Photograph from an automated digital microscope: urine filter membrane, 4× objective. The field of view is about 1.5 mm × 1.1 mm.
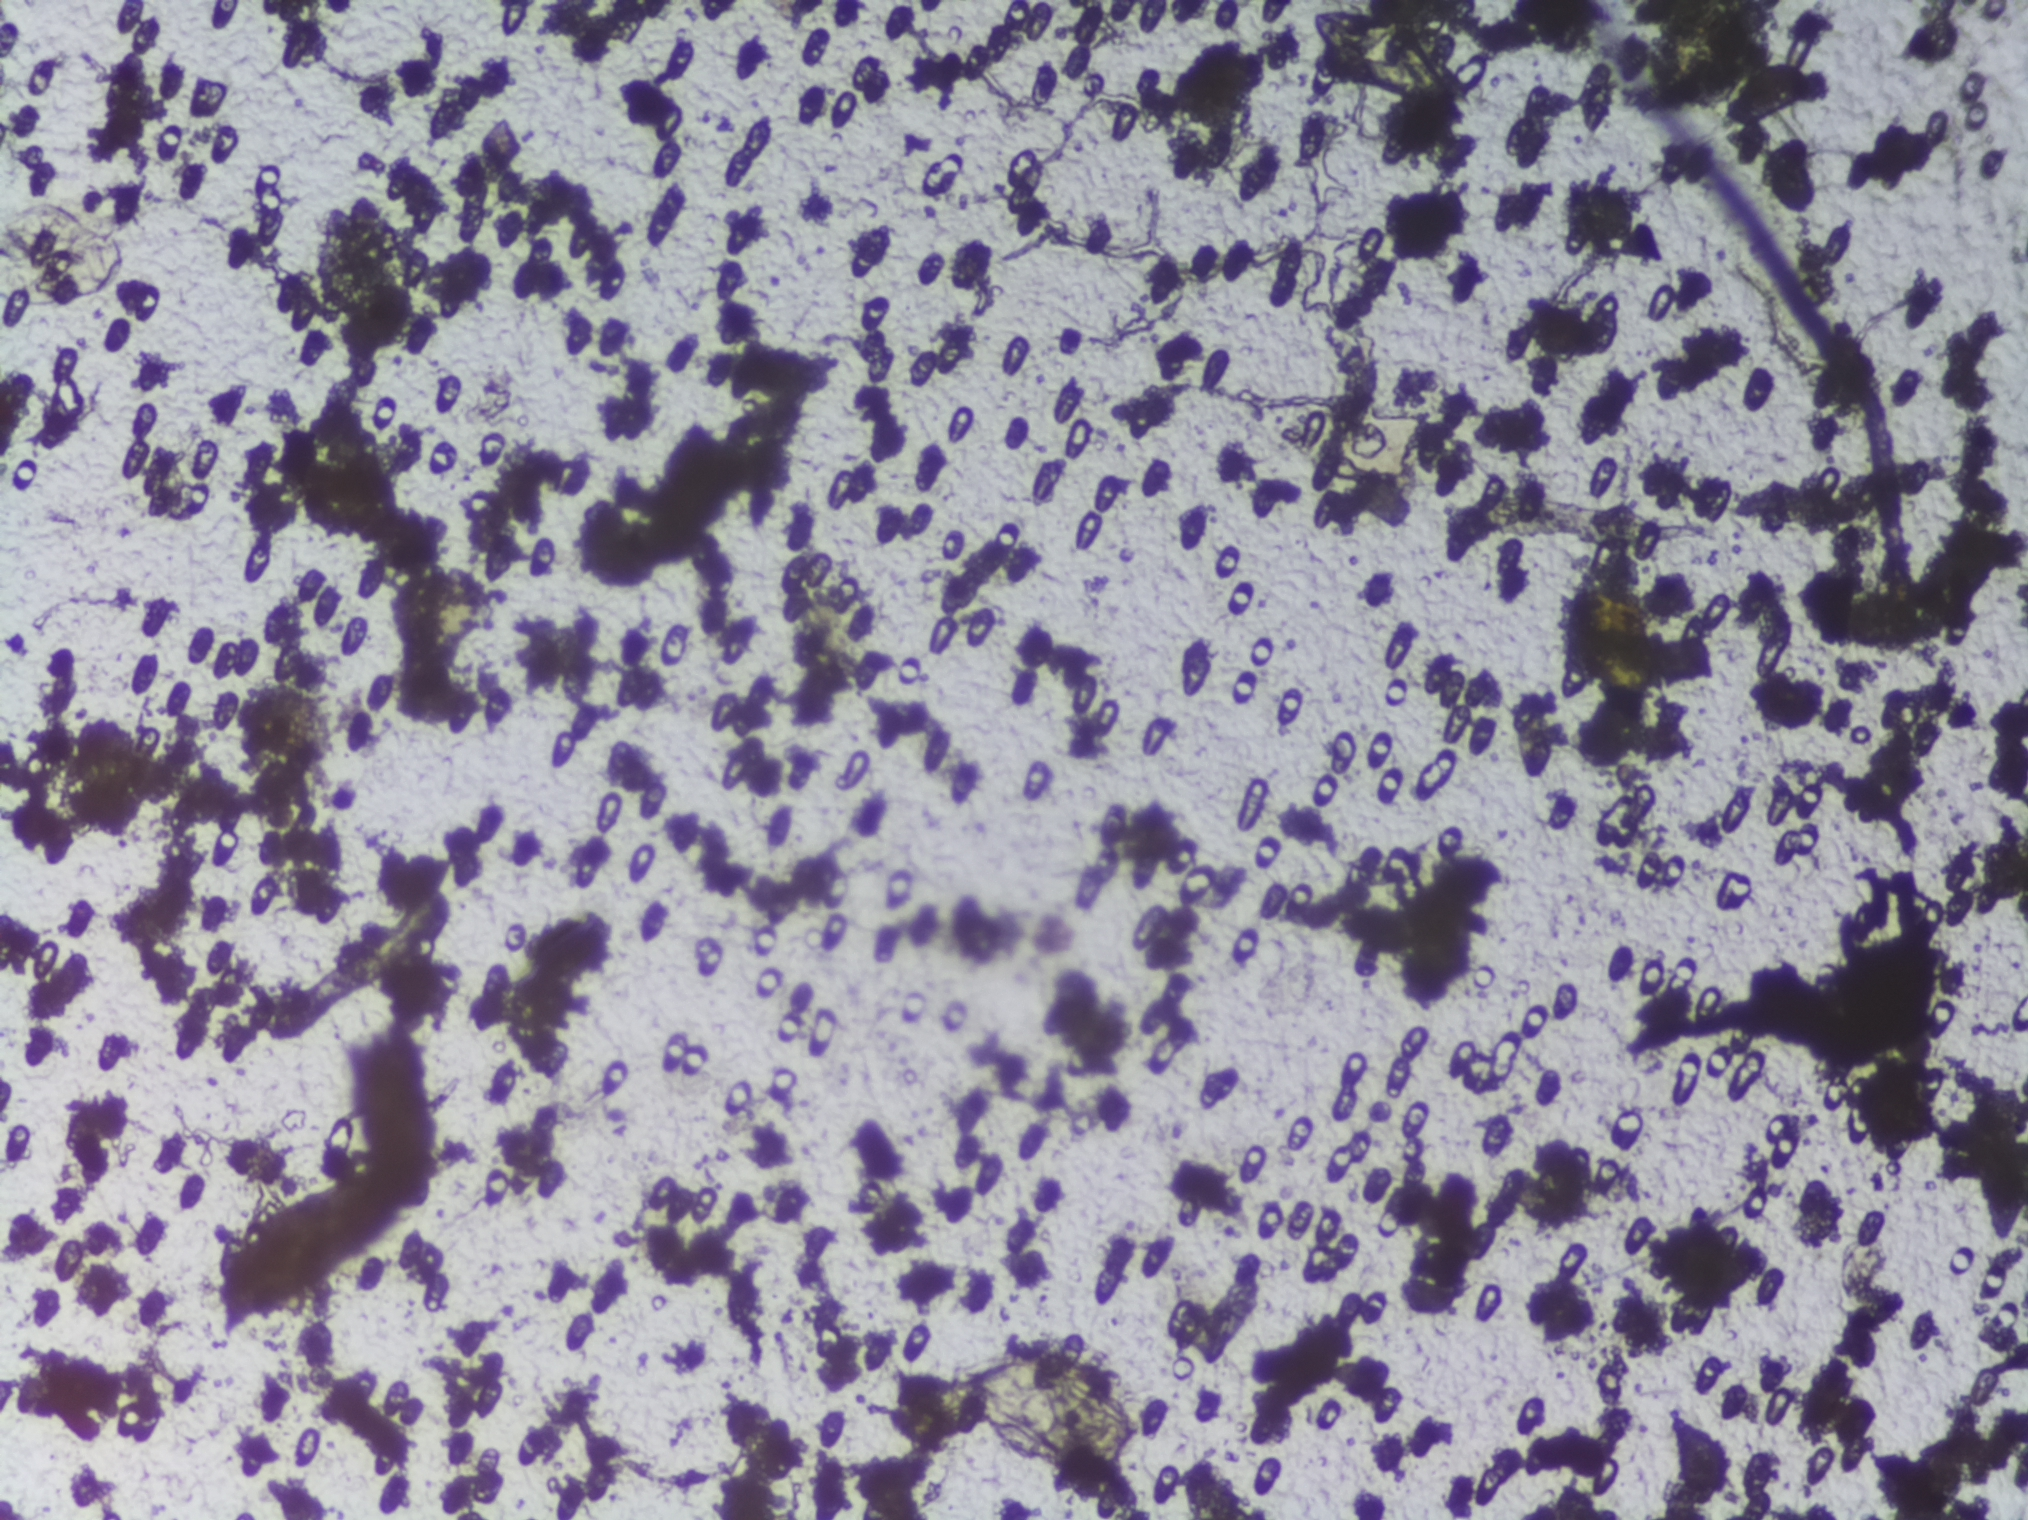
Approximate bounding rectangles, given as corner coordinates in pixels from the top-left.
Findings: three areas outlined as Schistosoma eggs. Locations: (x1=0, y1=203, x2=129, y2=306) (reaching the left edge of the frame); (x1=939, y1=1341, x2=1149, y2=1474); (x1=1307, y1=7, x2=1463, y2=118). The marked pixels themselves, not the boxes around them, cover about 1.3% of the image. Eggs that touch can end up inside the same outlined area. A marked egg may occasionally be S. mansoni rather than S. haematobium.